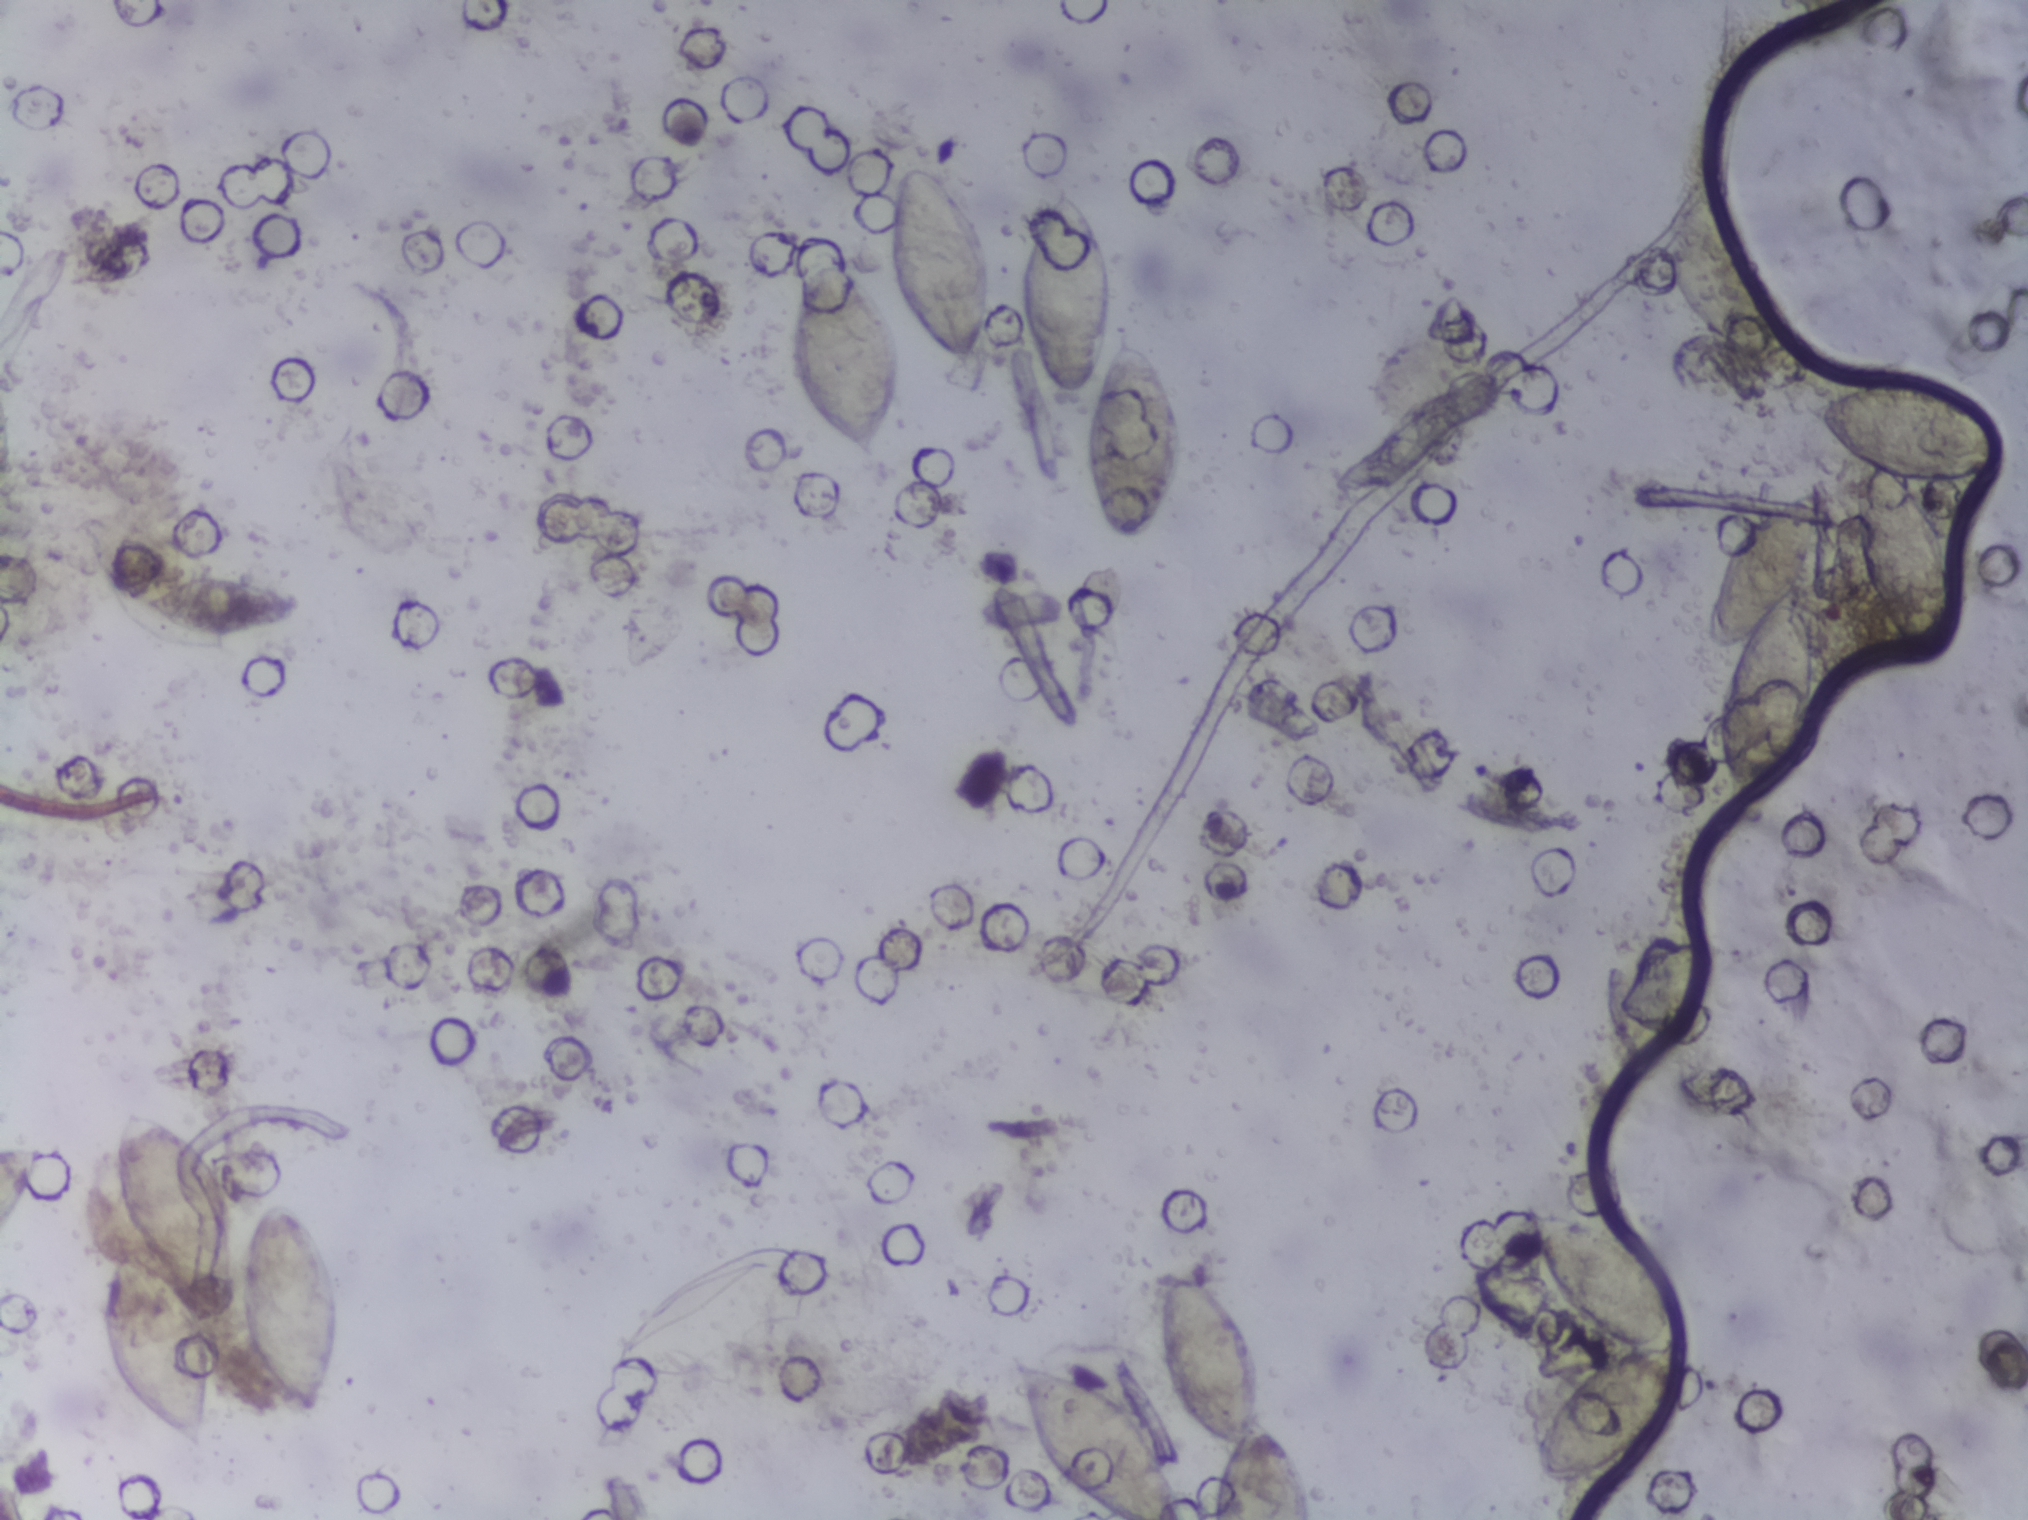
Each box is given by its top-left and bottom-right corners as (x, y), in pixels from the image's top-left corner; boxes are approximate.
Schistosoma egg areas, outlined: top-left (94, 1112), bottom-right (337, 1454) (a cluster of eggs); top-left (146, 574), bottom-right (301, 635); top-left (788, 241), bottom-right (902, 465); top-left (890, 165), bottom-right (994, 374); top-left (1018, 186), bottom-right (1112, 399); top-left (1010, 1357), bottom-right (1188, 1519) (reaching the bottom edge of the frame); top-left (1085, 318), bottom-right (1180, 544); top-left (1153, 1273), bottom-right (1313, 1519) (reaching the bottom edge of the frame); top-left (1506, 1198), bottom-right (1687, 1490); top-left (1703, 486), bottom-right (1824, 798); top-left (1800, 381), bottom-right (2005, 661). Marked pixels, not the boxes around them: about 8.3% of the image. Eggs that touch can end up inside the same outlined area.
Photomicrograph of a urine filtration membrane, 4× objective. Field of view: about 1.5 mm wide and 1.1 mm high.